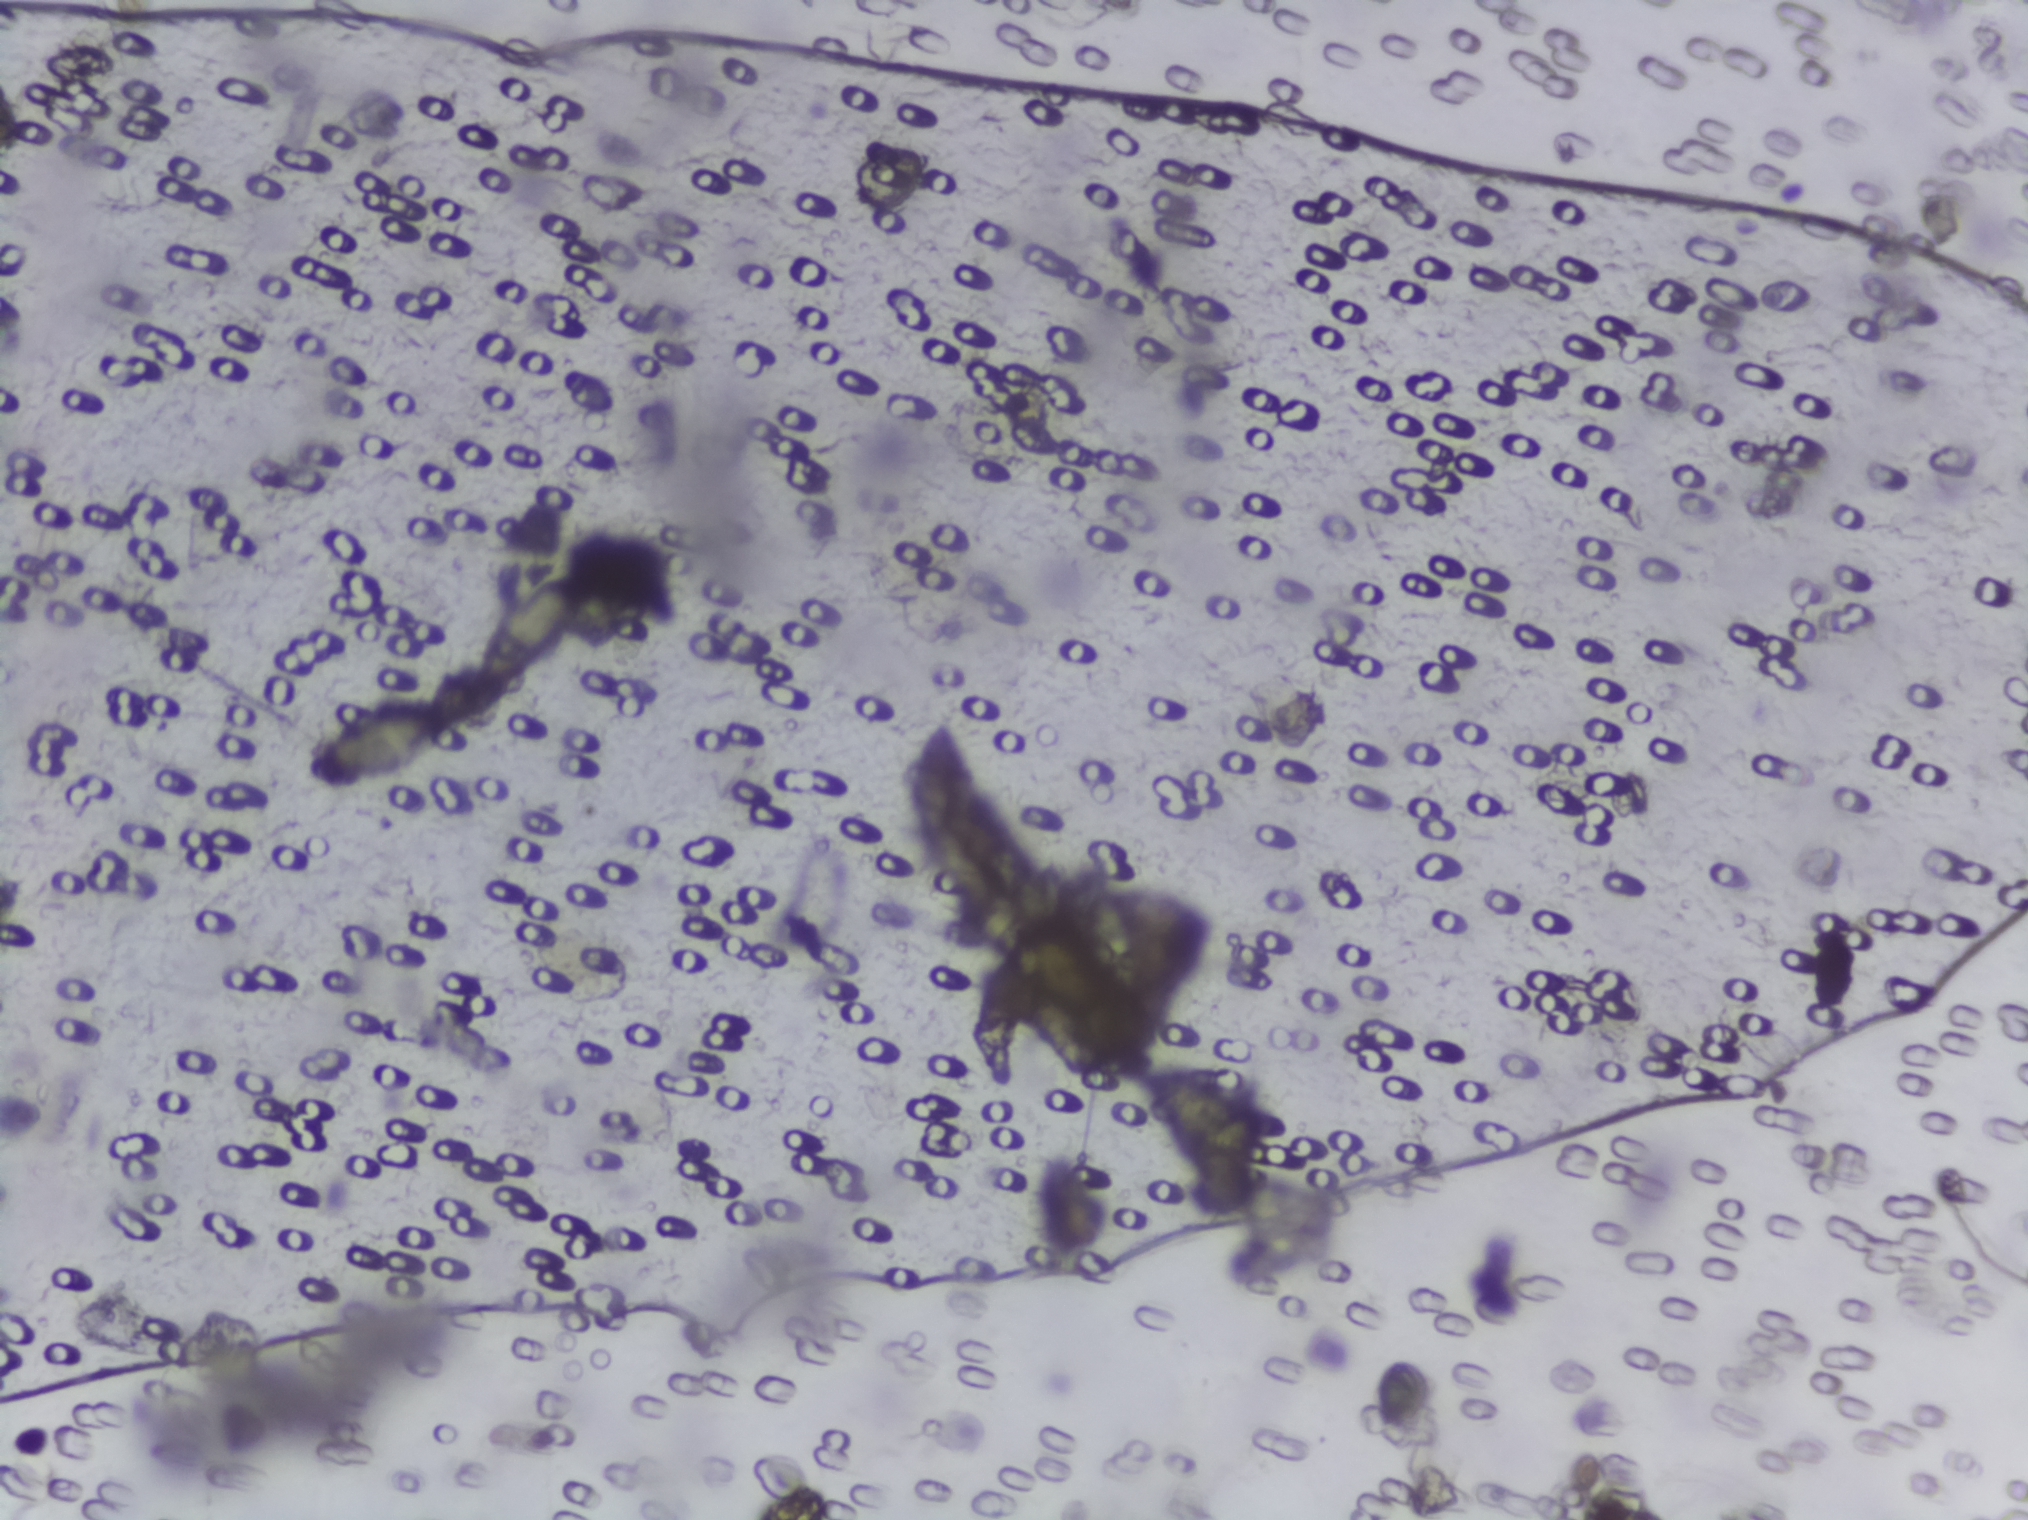
Urine filter membrane photographed through a 4× microscope objective.
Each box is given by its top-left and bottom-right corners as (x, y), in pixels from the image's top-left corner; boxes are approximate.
The expert annotation outlines Schistosoma eggs at top-left (317, 702), bottom-right (456, 775); top-left (475, 578), bottom-right (580, 689); top-left (1141, 1069), bottom-right (1262, 1163). The marked pixels themselves, not the boxes around them, cover about 0.7% of the image. Eggs that touch can end up inside the same outlined area.